One field of view of a urine filter membrane, 4× objective, 2028 × 1520 pixels. Field of view: about 1.5 mm wide and 1.1 mm high.
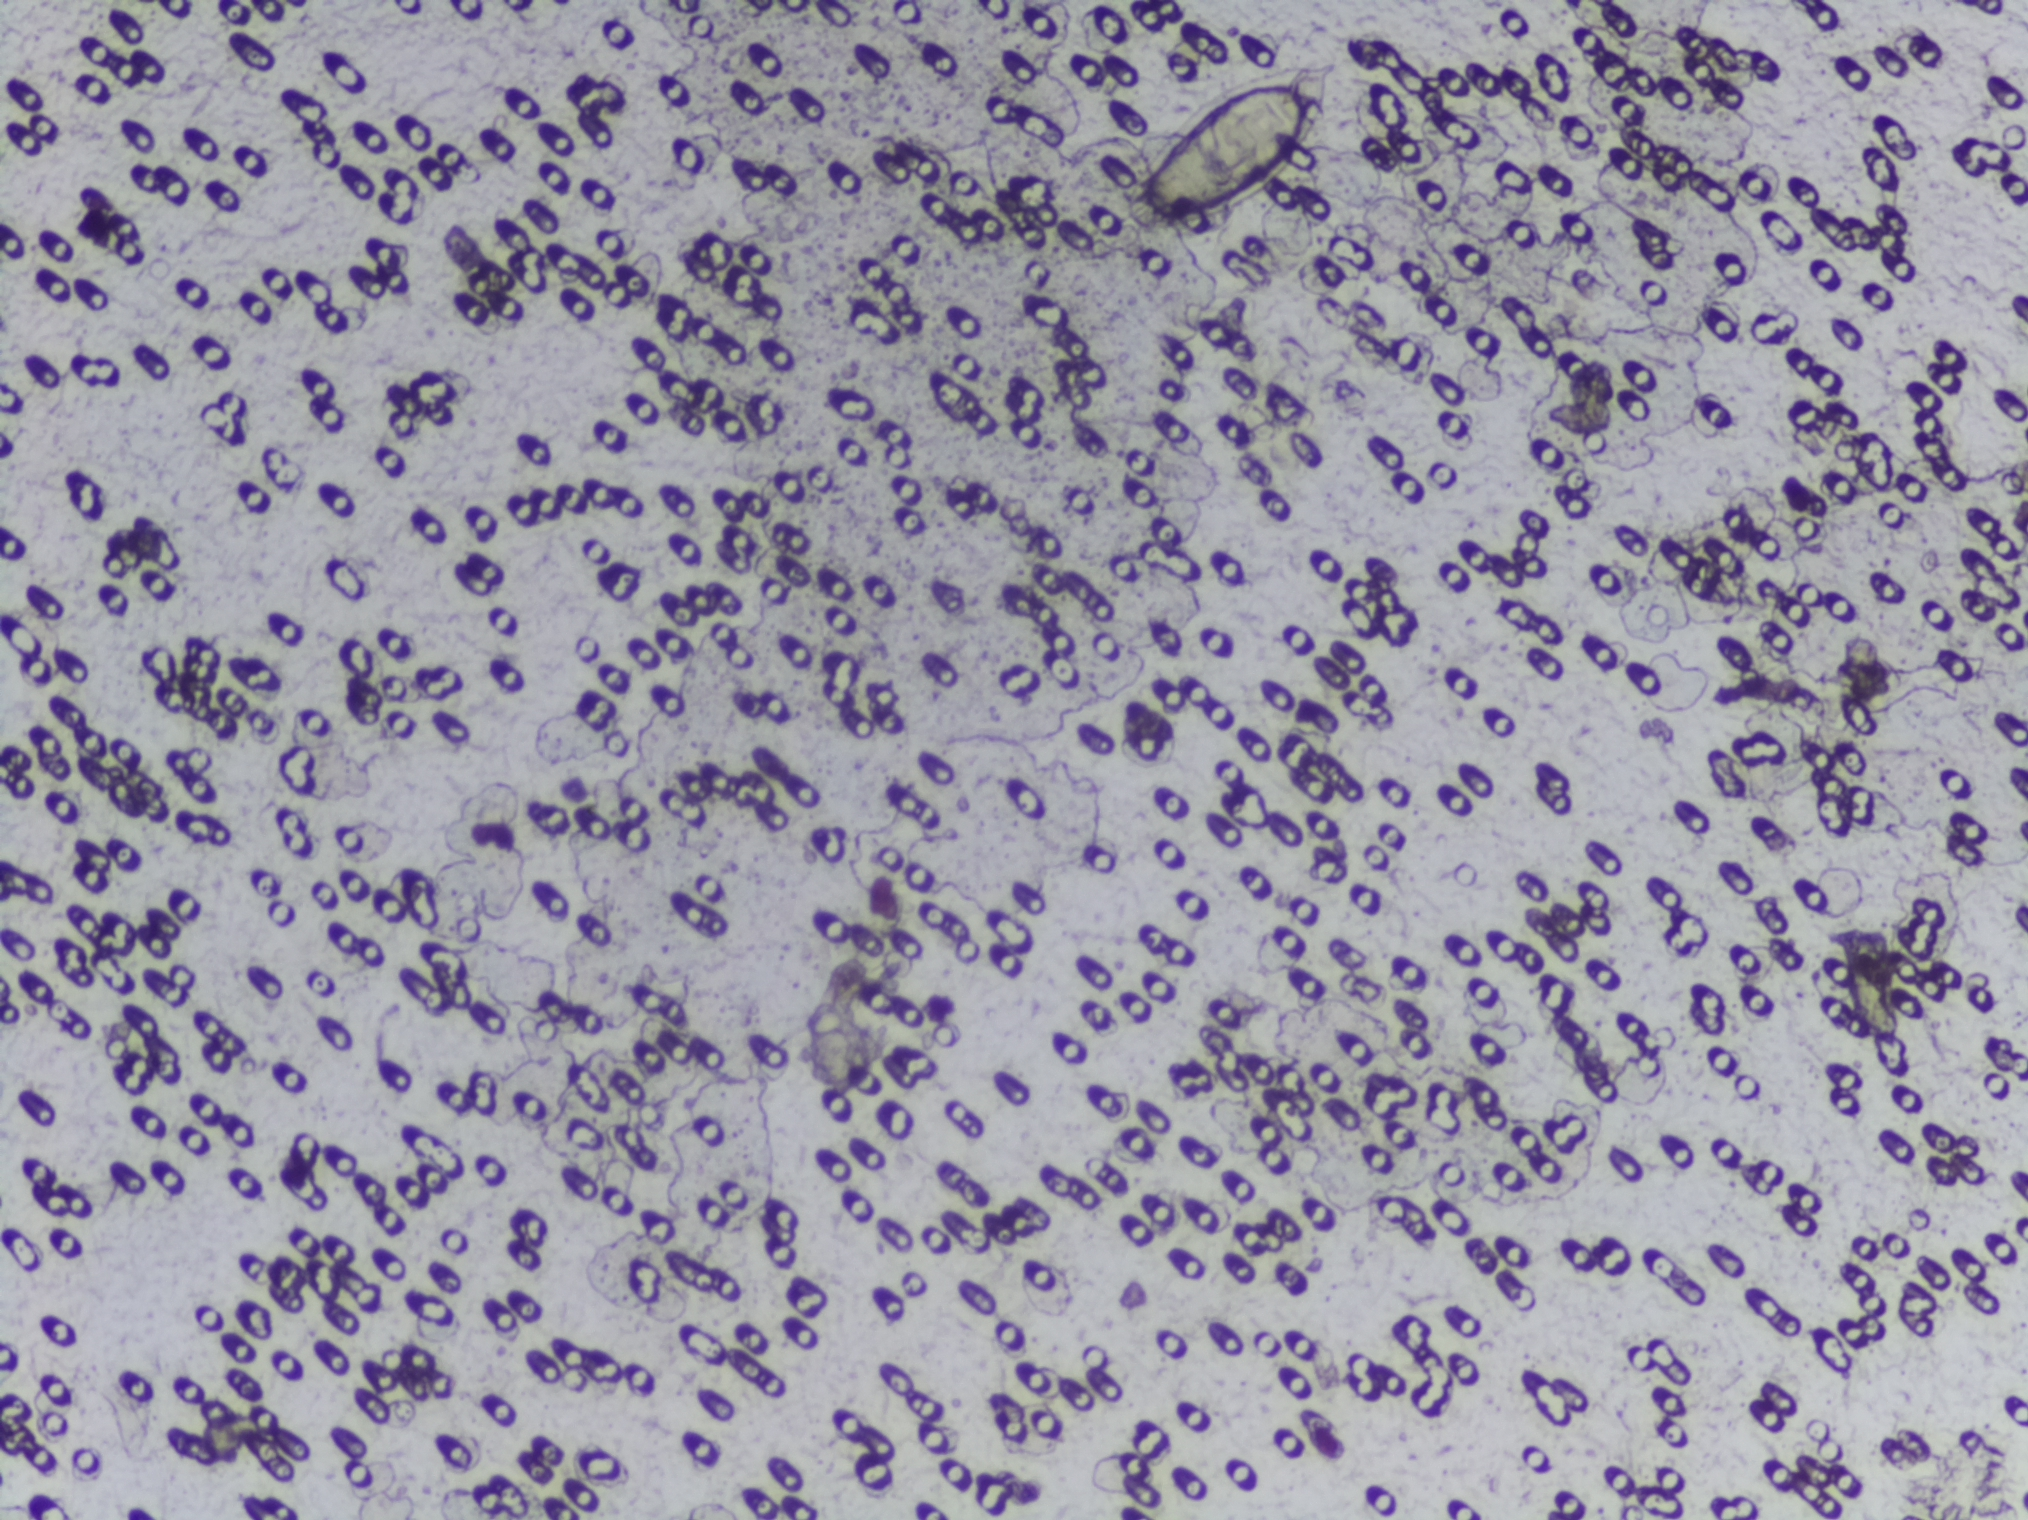
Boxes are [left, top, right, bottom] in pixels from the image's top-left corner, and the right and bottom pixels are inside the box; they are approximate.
{"schistosoma_egg_areas_xyxy_px": [[1125, 43, 1348, 240]]}
A single outlined area may contain several eggs. Any one outlined egg may, rarely, be S. mansoni rather than S. haematobium.